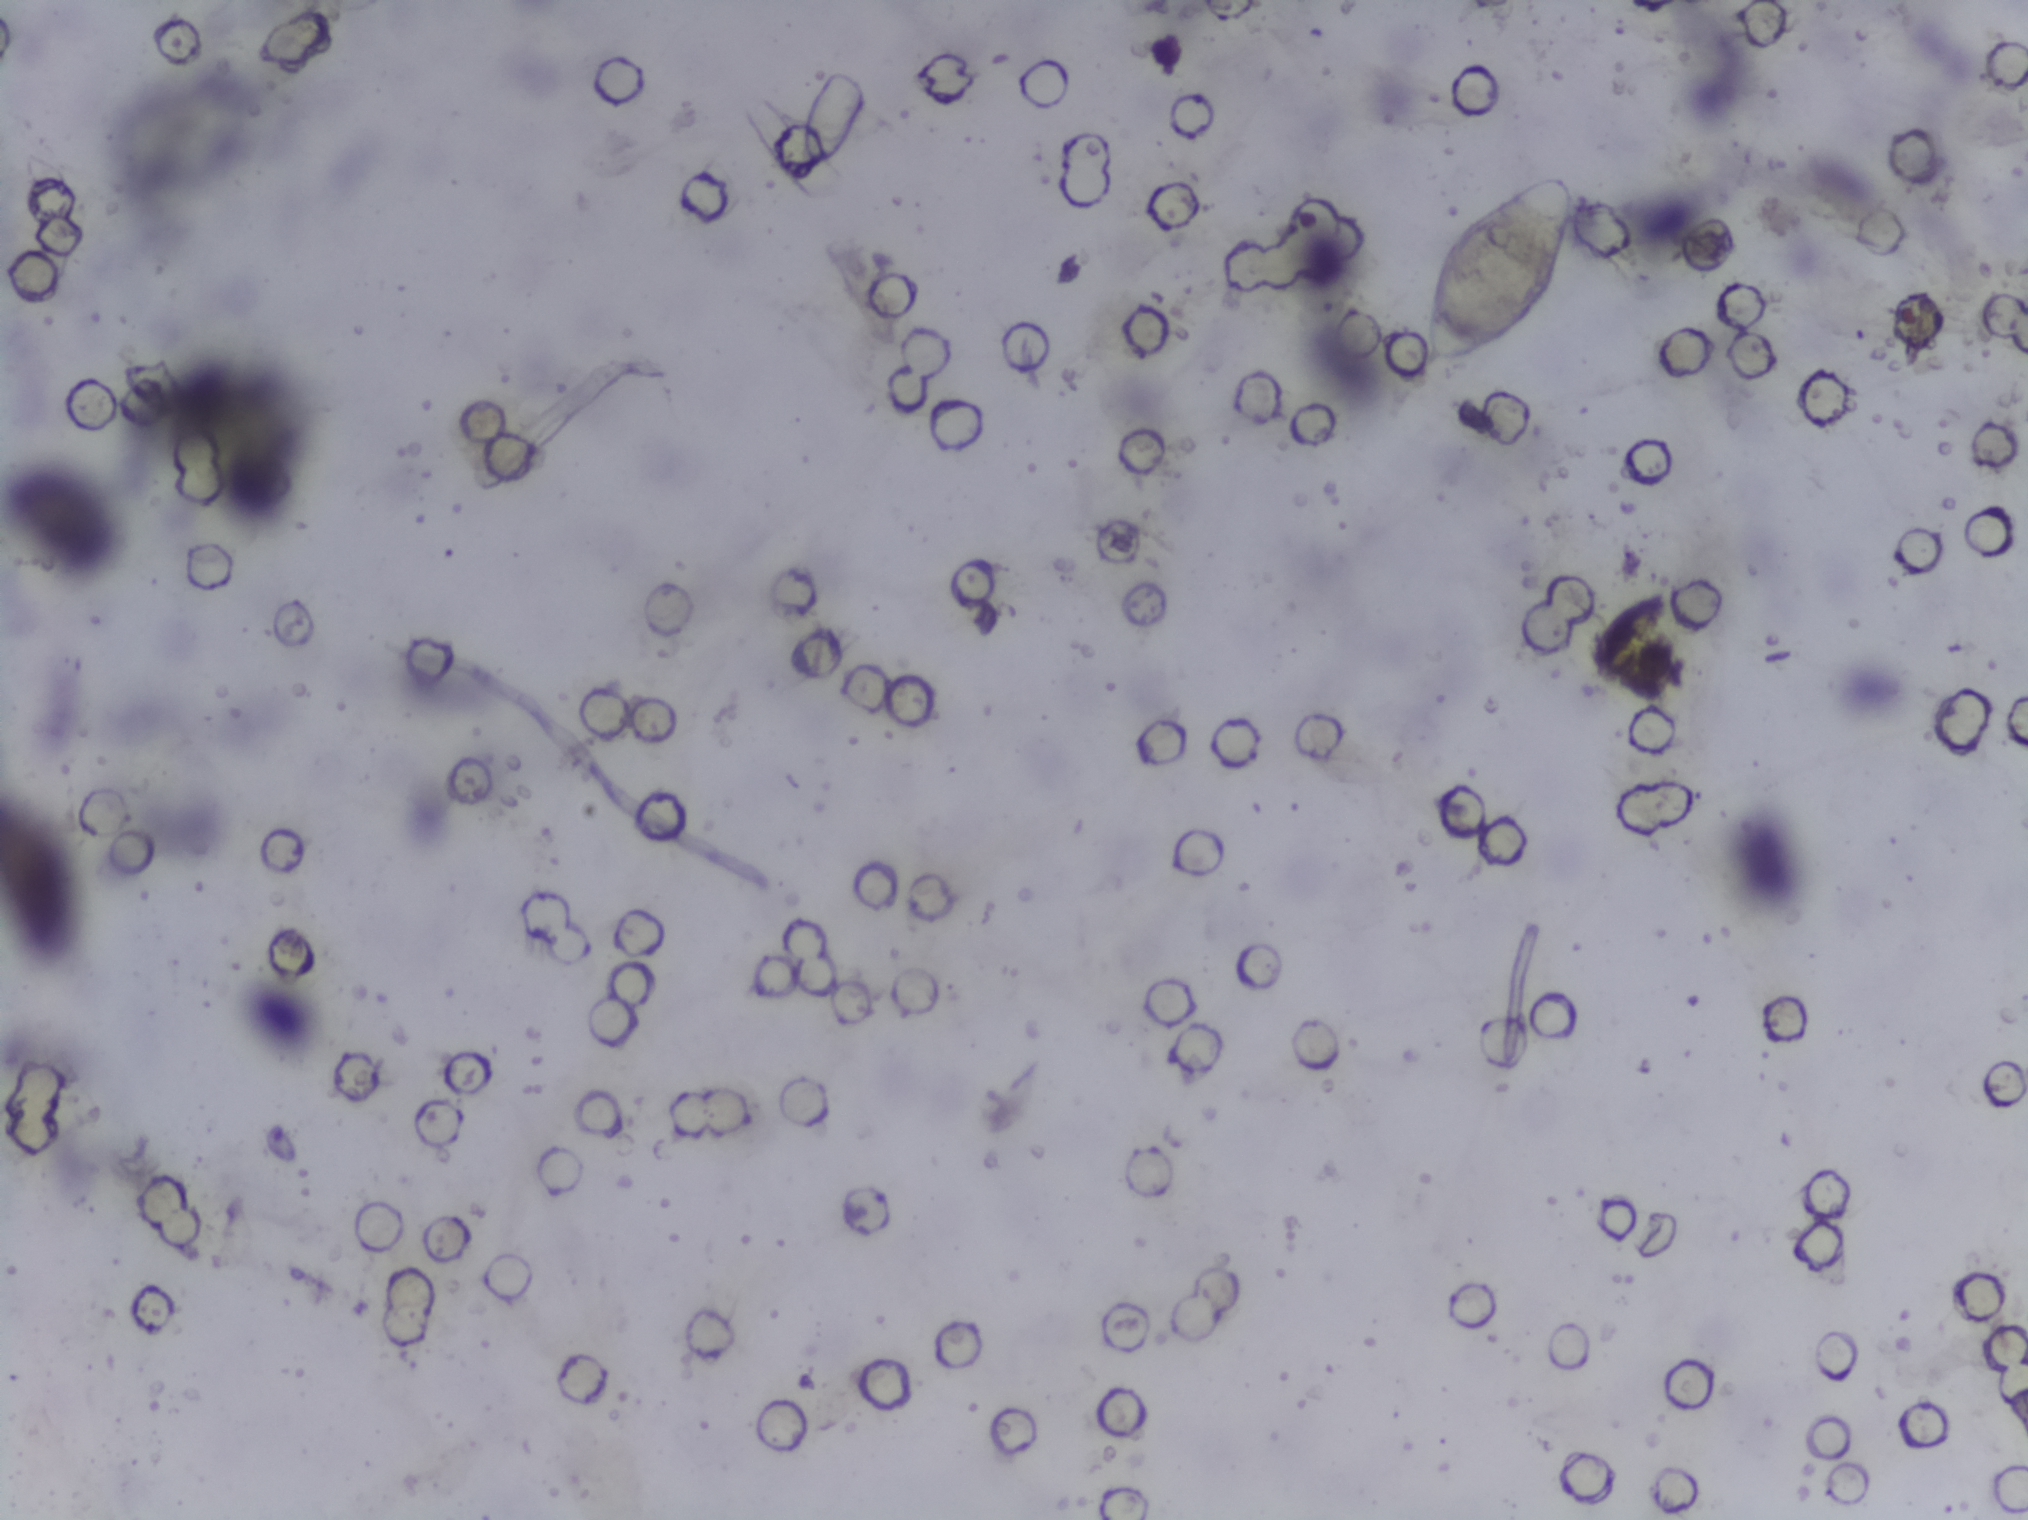
Urine filter membrane photographed through a 4× microscope objective.
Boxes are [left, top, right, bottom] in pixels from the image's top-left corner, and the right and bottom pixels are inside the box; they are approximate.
{"schistosoma_egg_areas_xyxy_px": [[1414, 170, 1581, 374]]}
A single outlined area may contain several eggs.